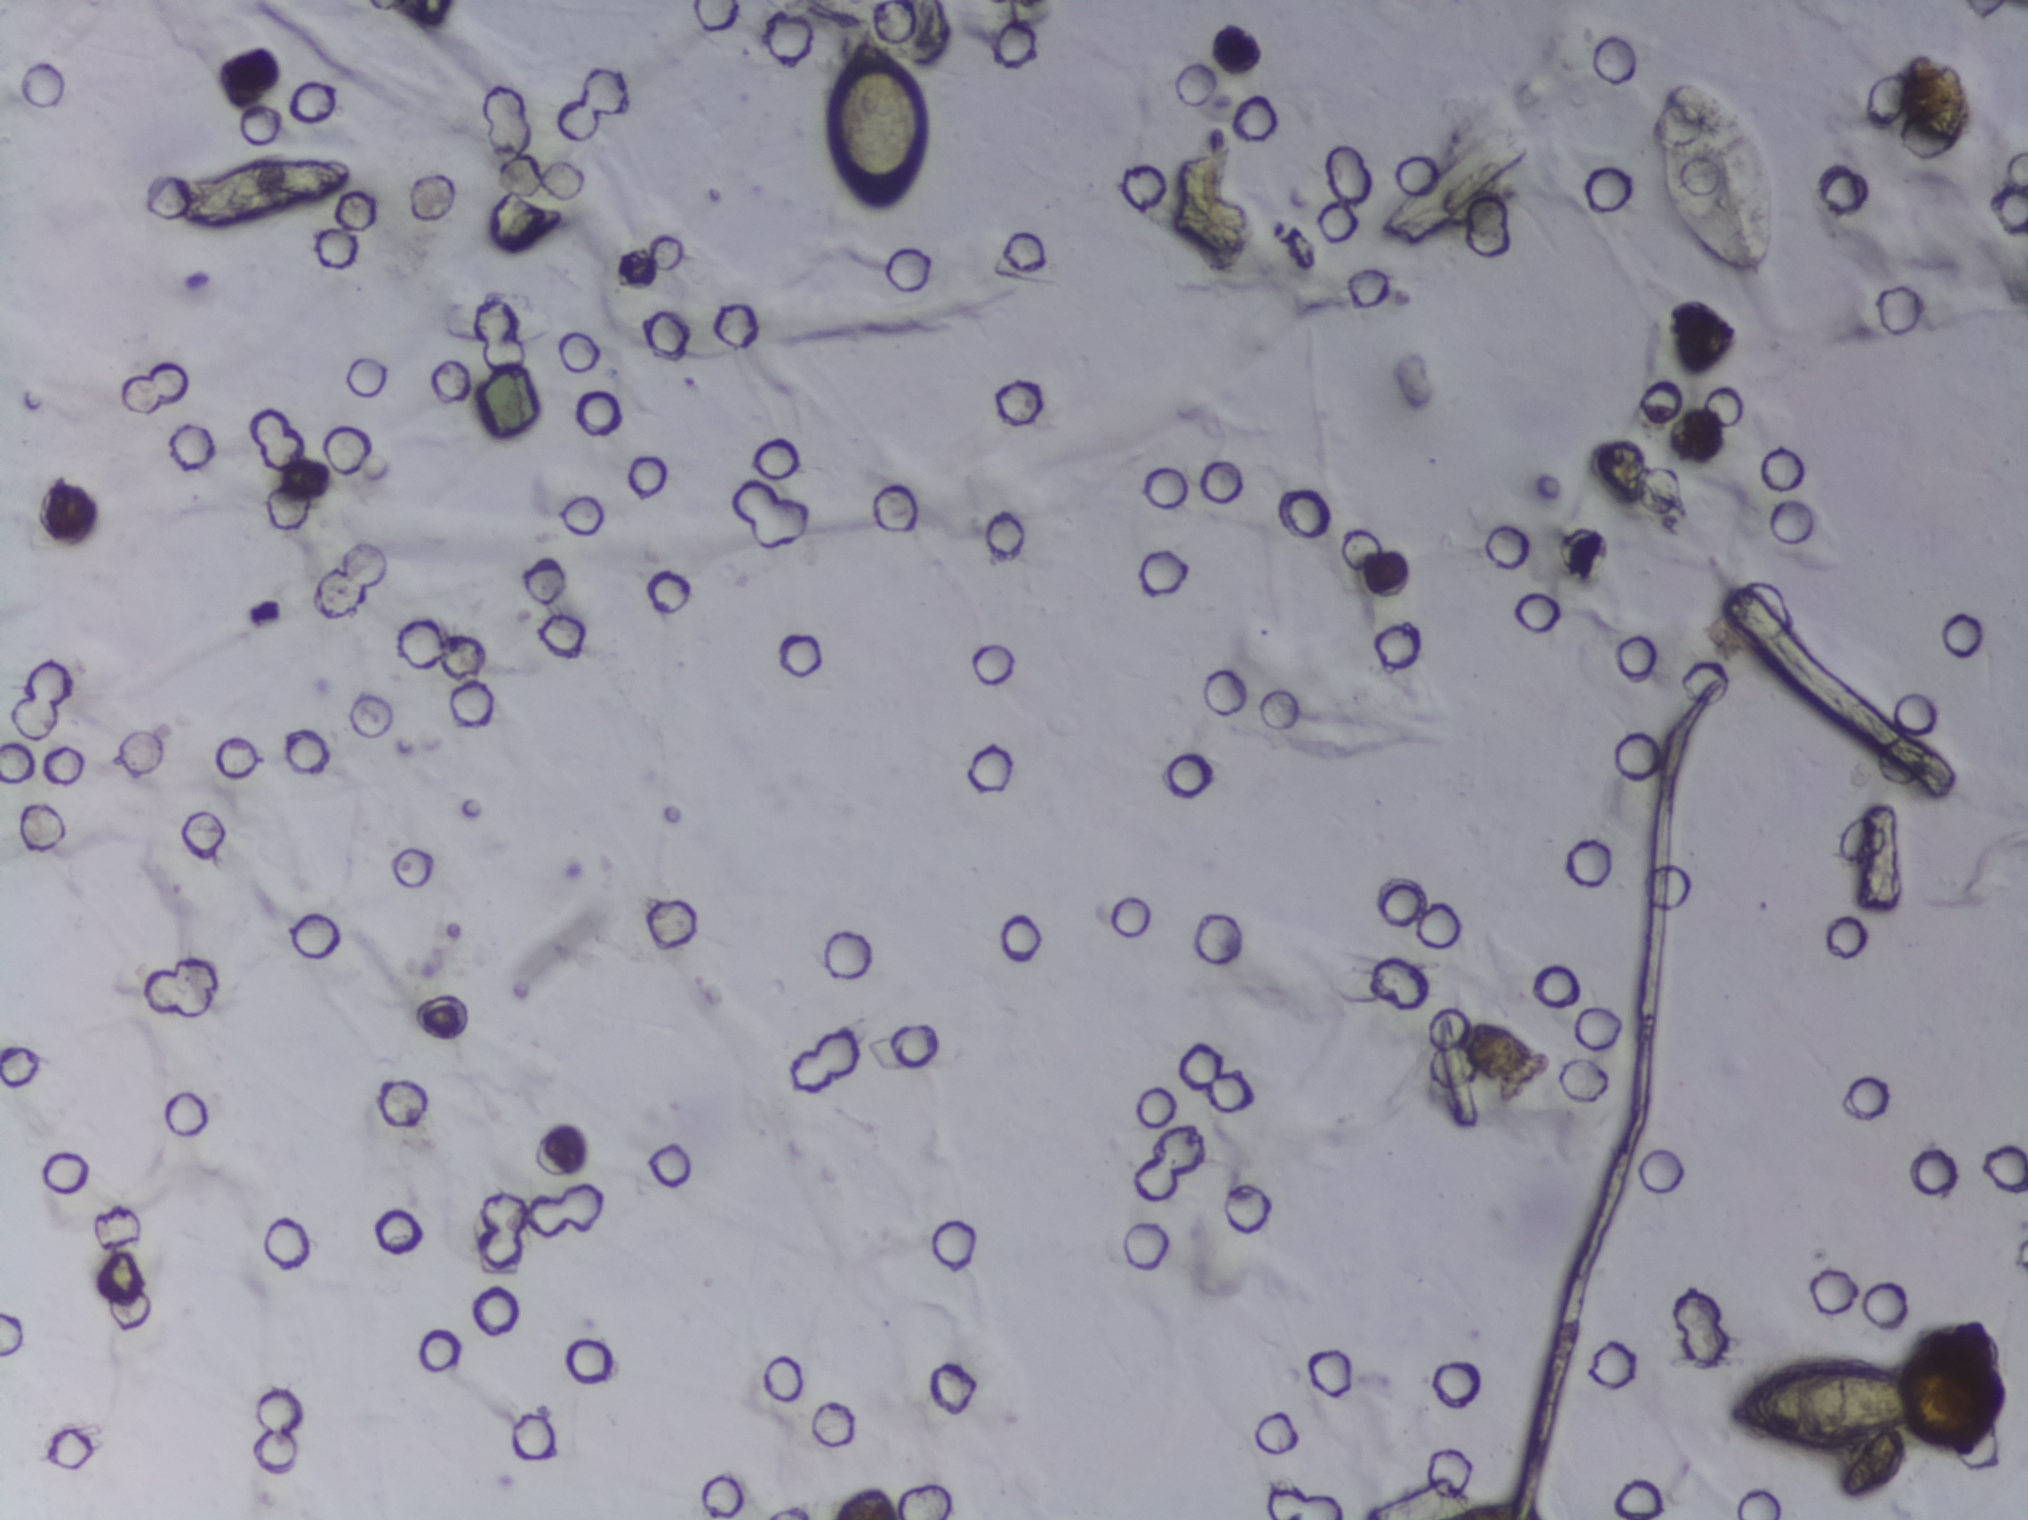
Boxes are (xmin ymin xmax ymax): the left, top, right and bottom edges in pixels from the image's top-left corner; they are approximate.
Schistosoma eggs are outlined in the expert annotation at (xmin=829 ymin=17 xmax=918 ymax=216); (xmin=1658 ymin=75 xmax=1775 ymax=284); (xmin=1721 ymin=1359 xmax=1932 ymax=1455). An outlined area can hold more than one egg. A marked egg may occasionally be S. mansoni rather than S. haematobium.
Microscope photograph (4× objective) of a membrane that a urine sample was filtered through.